Microscope photograph (4× objective) of a membrane that a urine sample was filtered through.
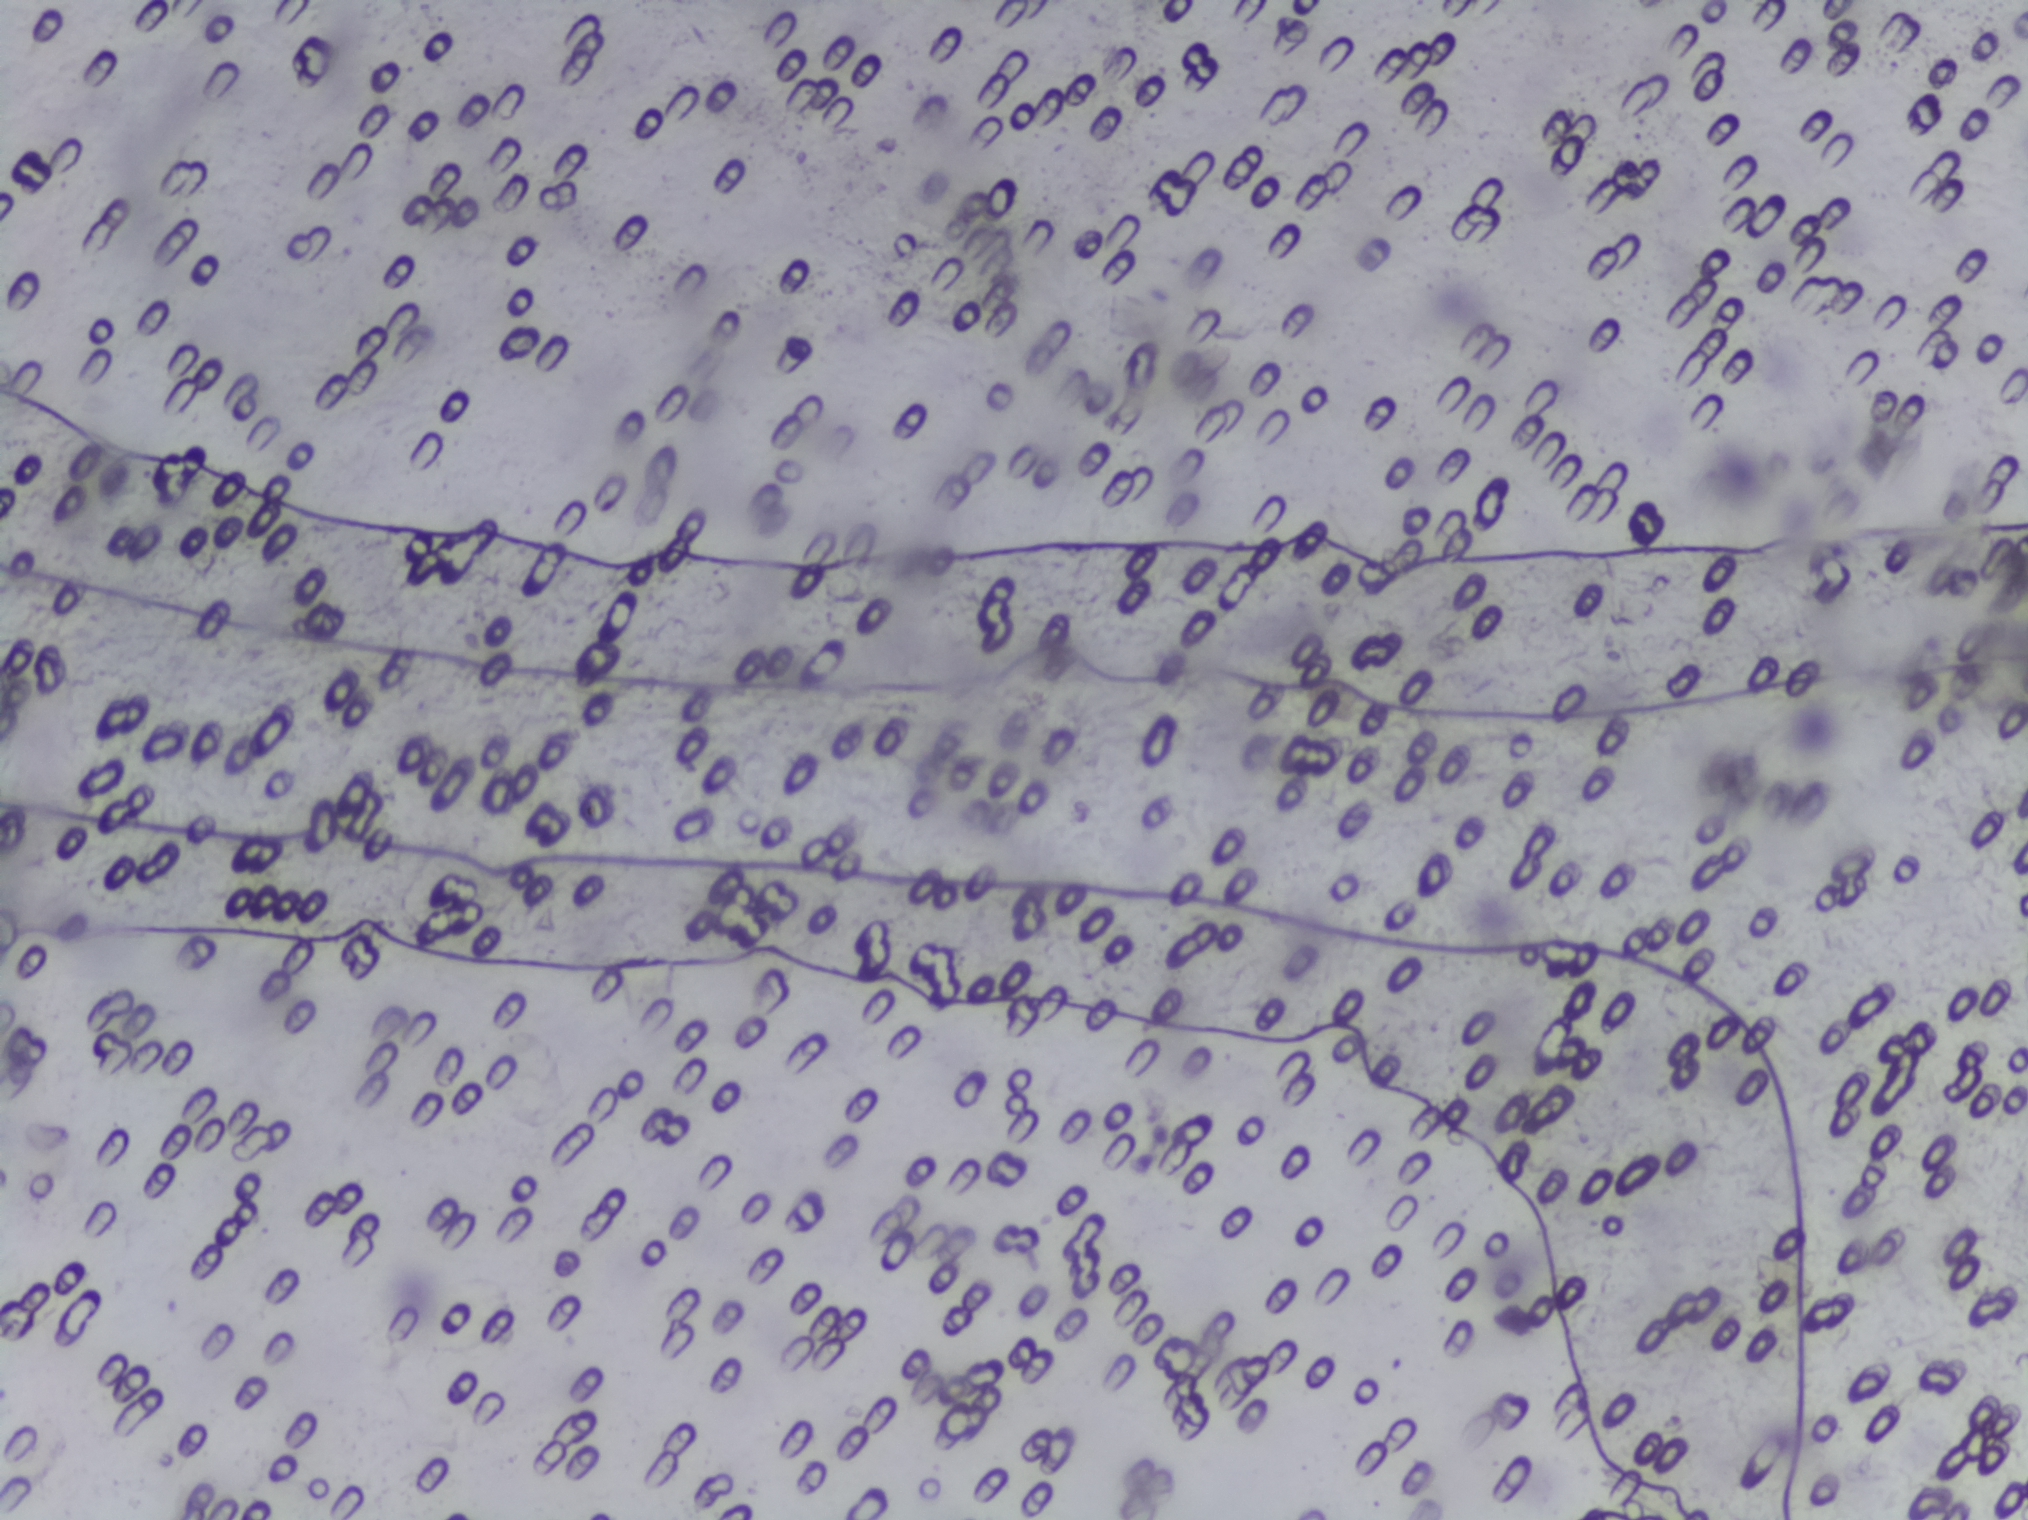
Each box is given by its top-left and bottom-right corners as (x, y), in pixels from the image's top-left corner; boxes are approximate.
No area of this image was outlined as a Schistosoma egg.